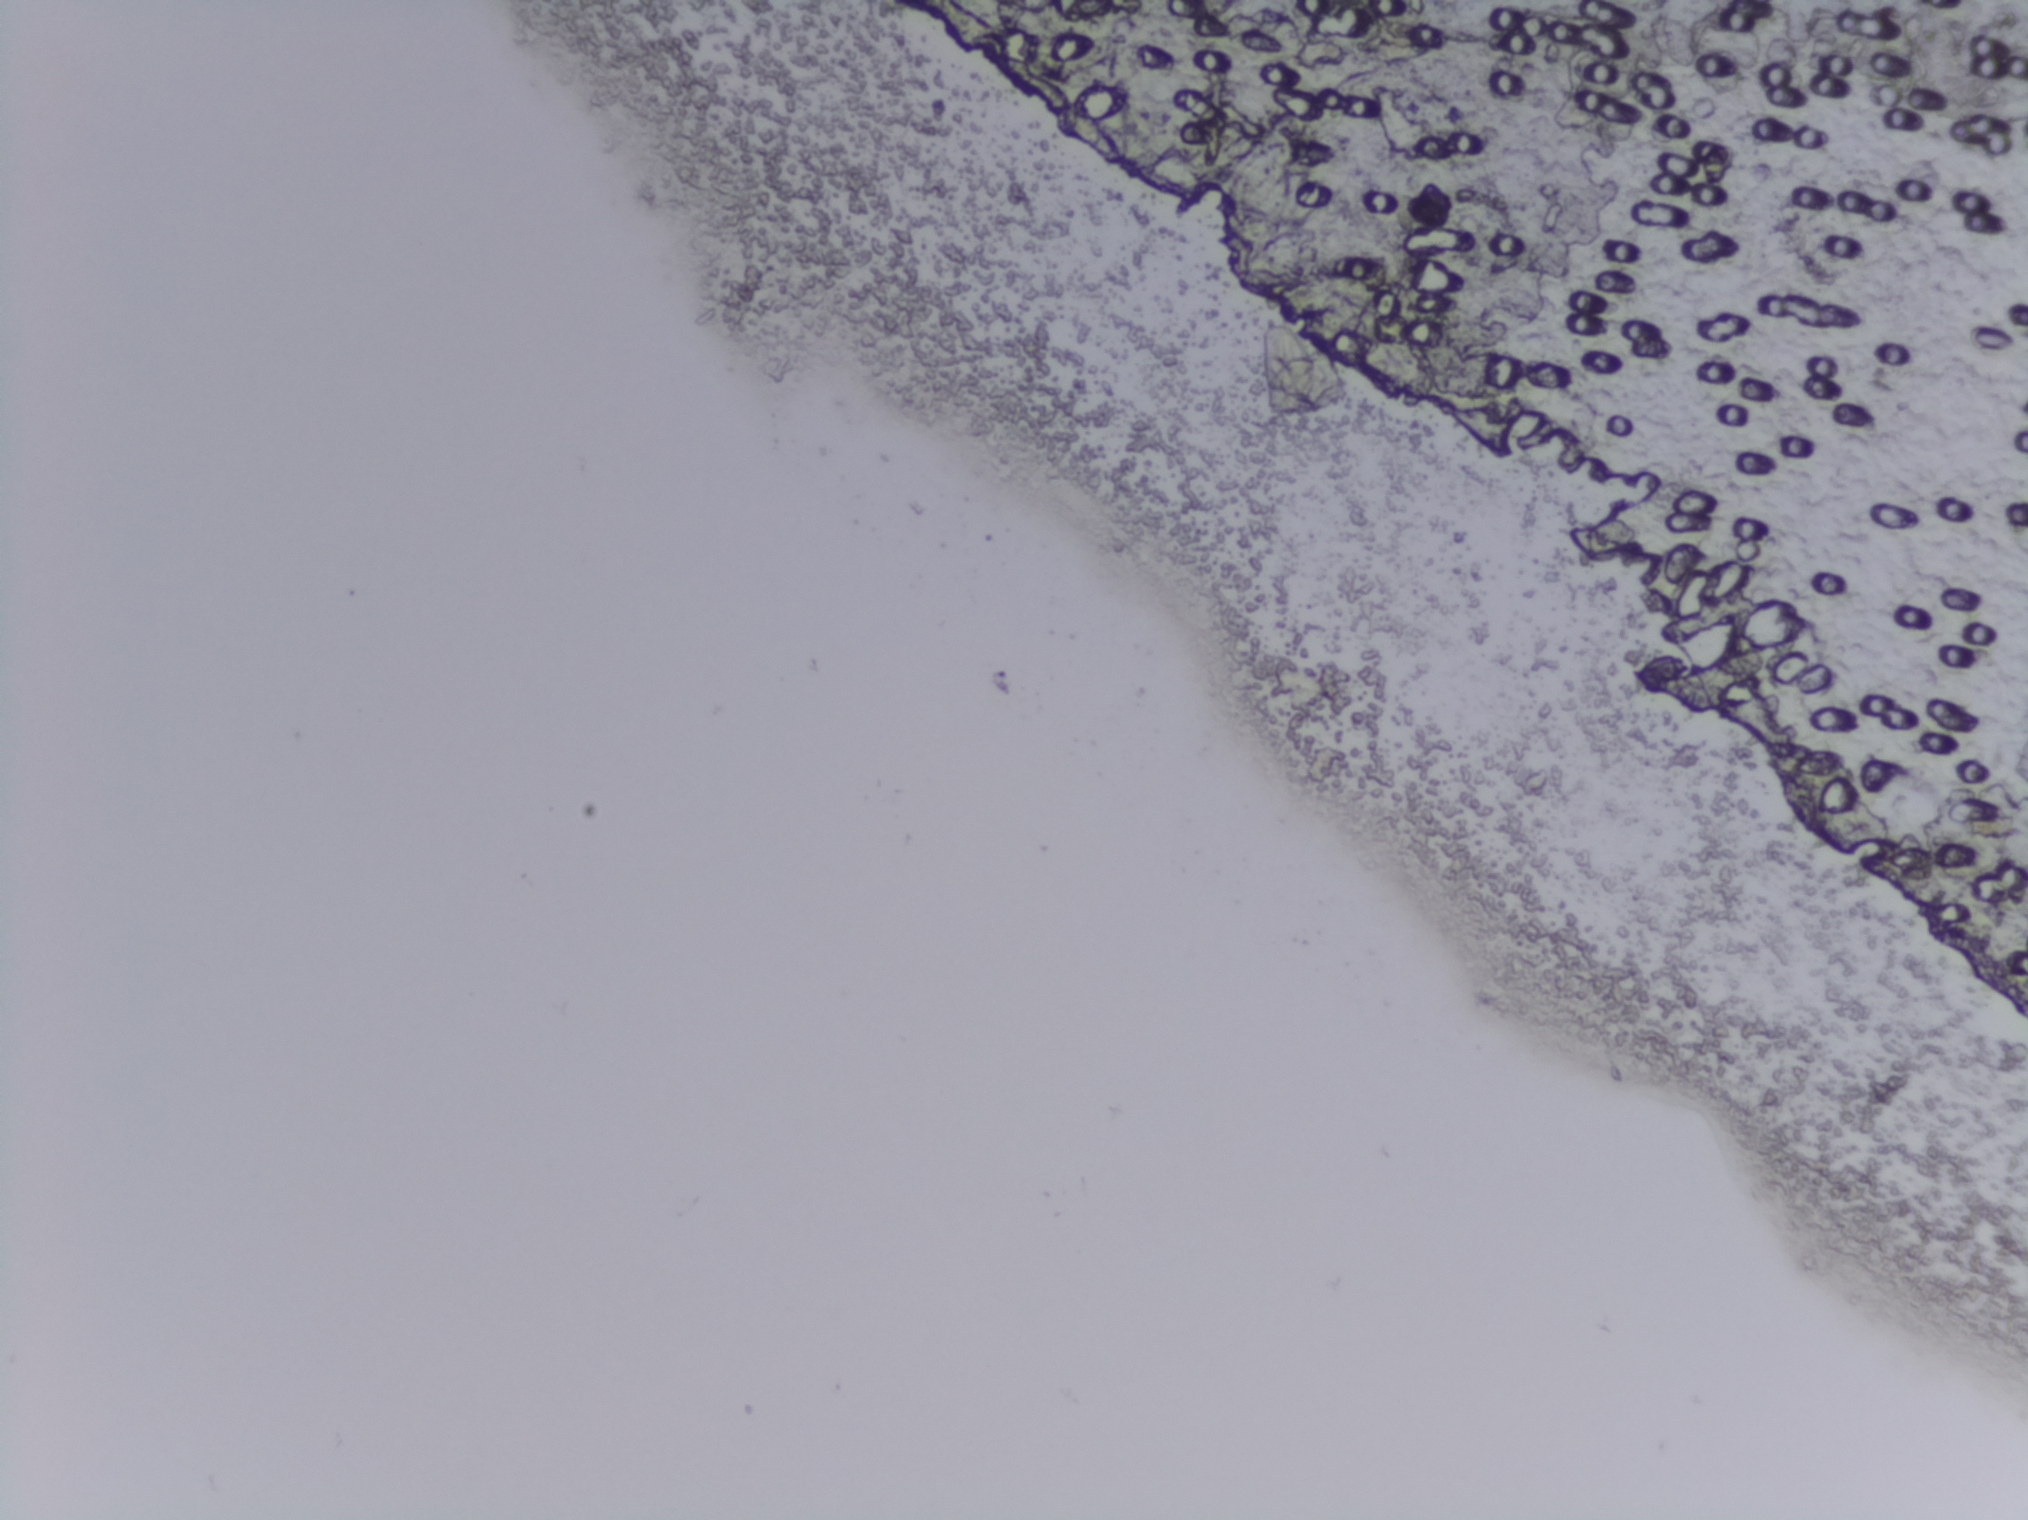
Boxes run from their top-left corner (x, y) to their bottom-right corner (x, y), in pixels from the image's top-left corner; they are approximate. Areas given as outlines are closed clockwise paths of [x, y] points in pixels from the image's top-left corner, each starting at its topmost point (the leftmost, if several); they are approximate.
No area of this image was outlined as a Schistosoma egg.
Photograph from an automated digital microscope: urine filter membrane, 4× objective.